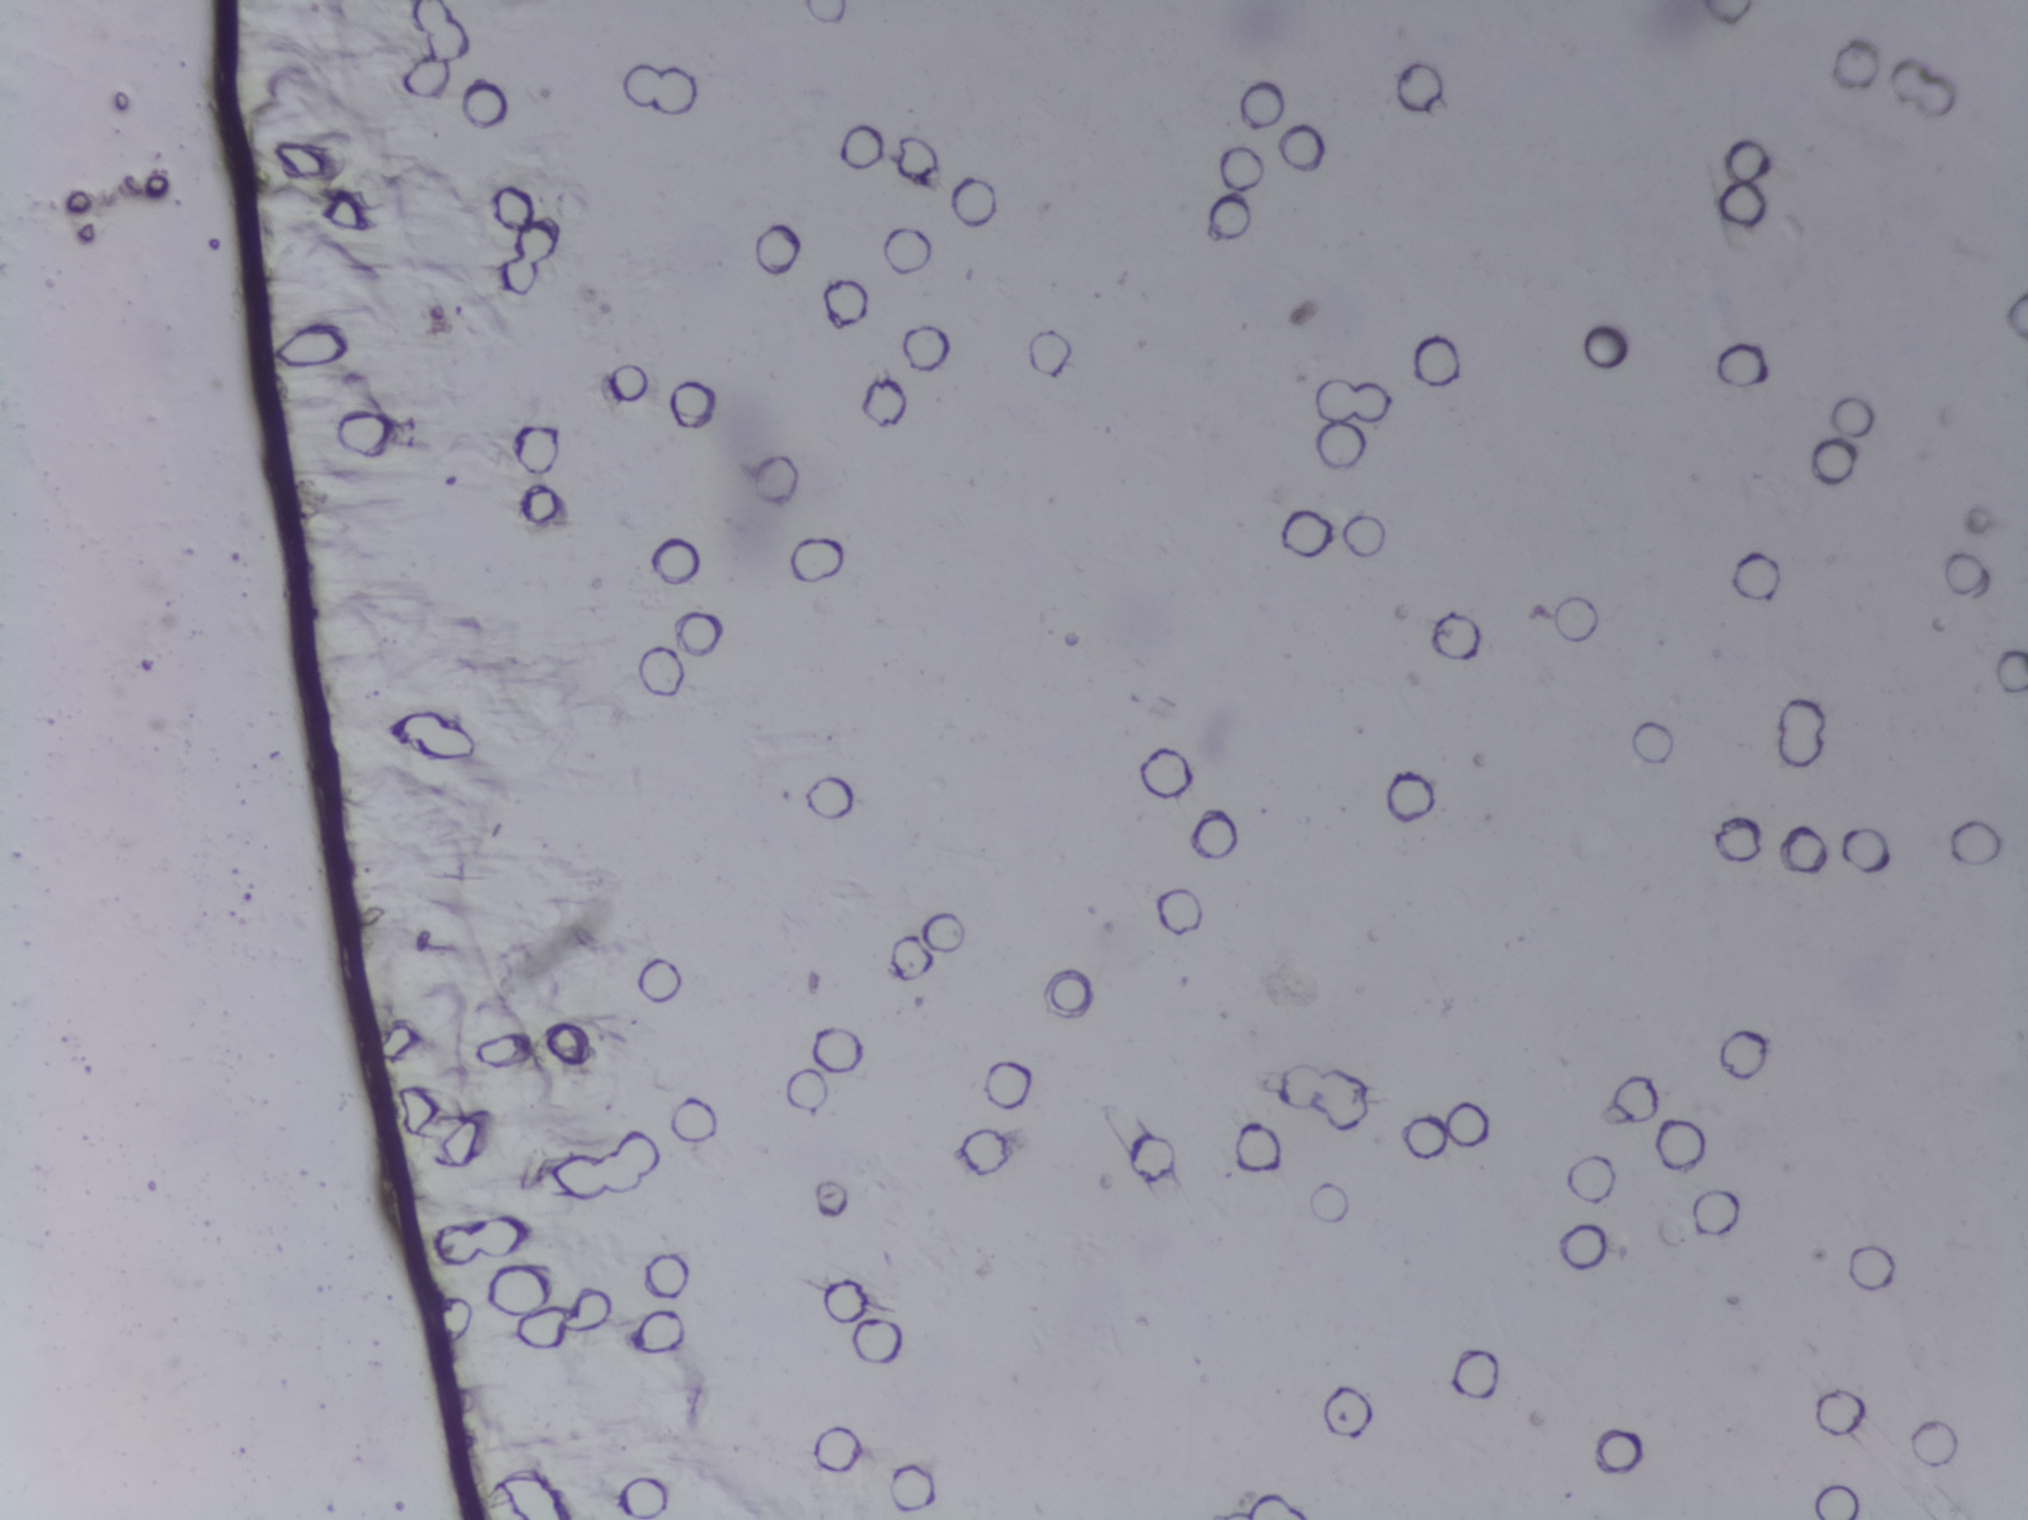
Photograph from an automated digital microscope: urine filter membrane, 4× objective. The image covers about 1.5 × 1.1 mm of the membrane.
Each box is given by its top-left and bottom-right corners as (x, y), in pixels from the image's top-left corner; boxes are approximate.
No Schistosoma egg is outlined in this image's expert annotation.